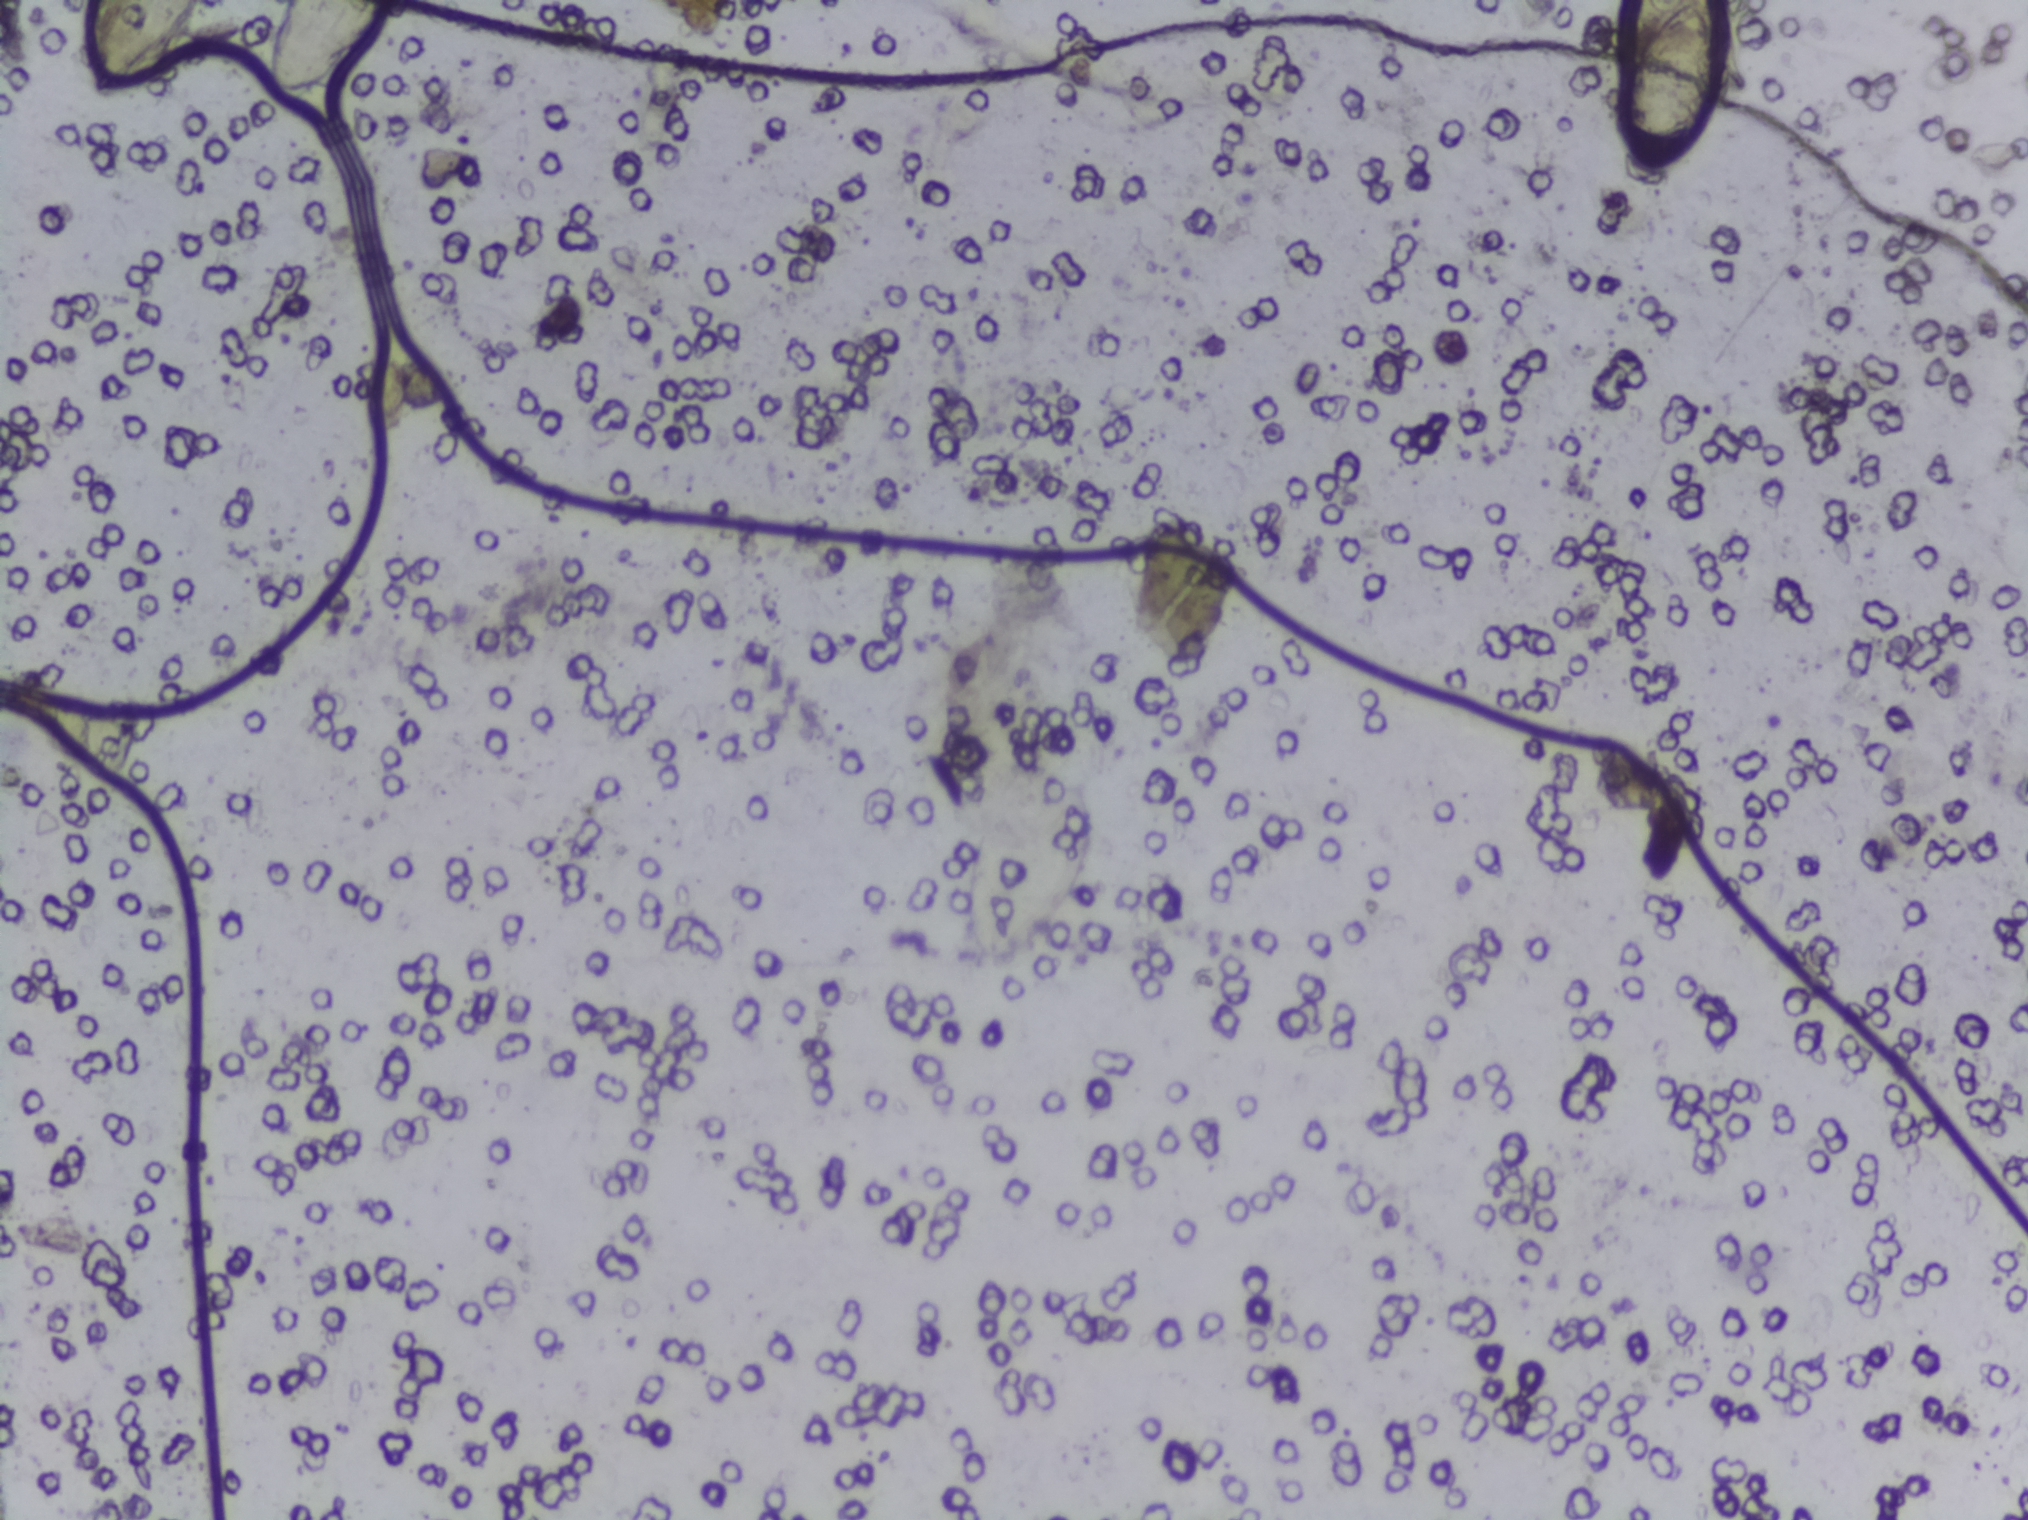
Photomicrograph of a urine filtration membrane, 4× objective.
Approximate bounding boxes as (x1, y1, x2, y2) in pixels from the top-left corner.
Schistosoma eggs are outlined in four areas of this image, listed from left to right: (87, 0, 200, 104) (reaching the top edge of the frame); (269, 0, 387, 99) (reaching the top edge of the frame); (968, 765, 1090, 968); (1620, 1, 1720, 174). Marked pixels, not the boxes around them: about 1.5% of the image. Eggs that touch can end up inside the same outlined area.